Photograph from an automated digital microscope: urine filter membrane, 4× objective.
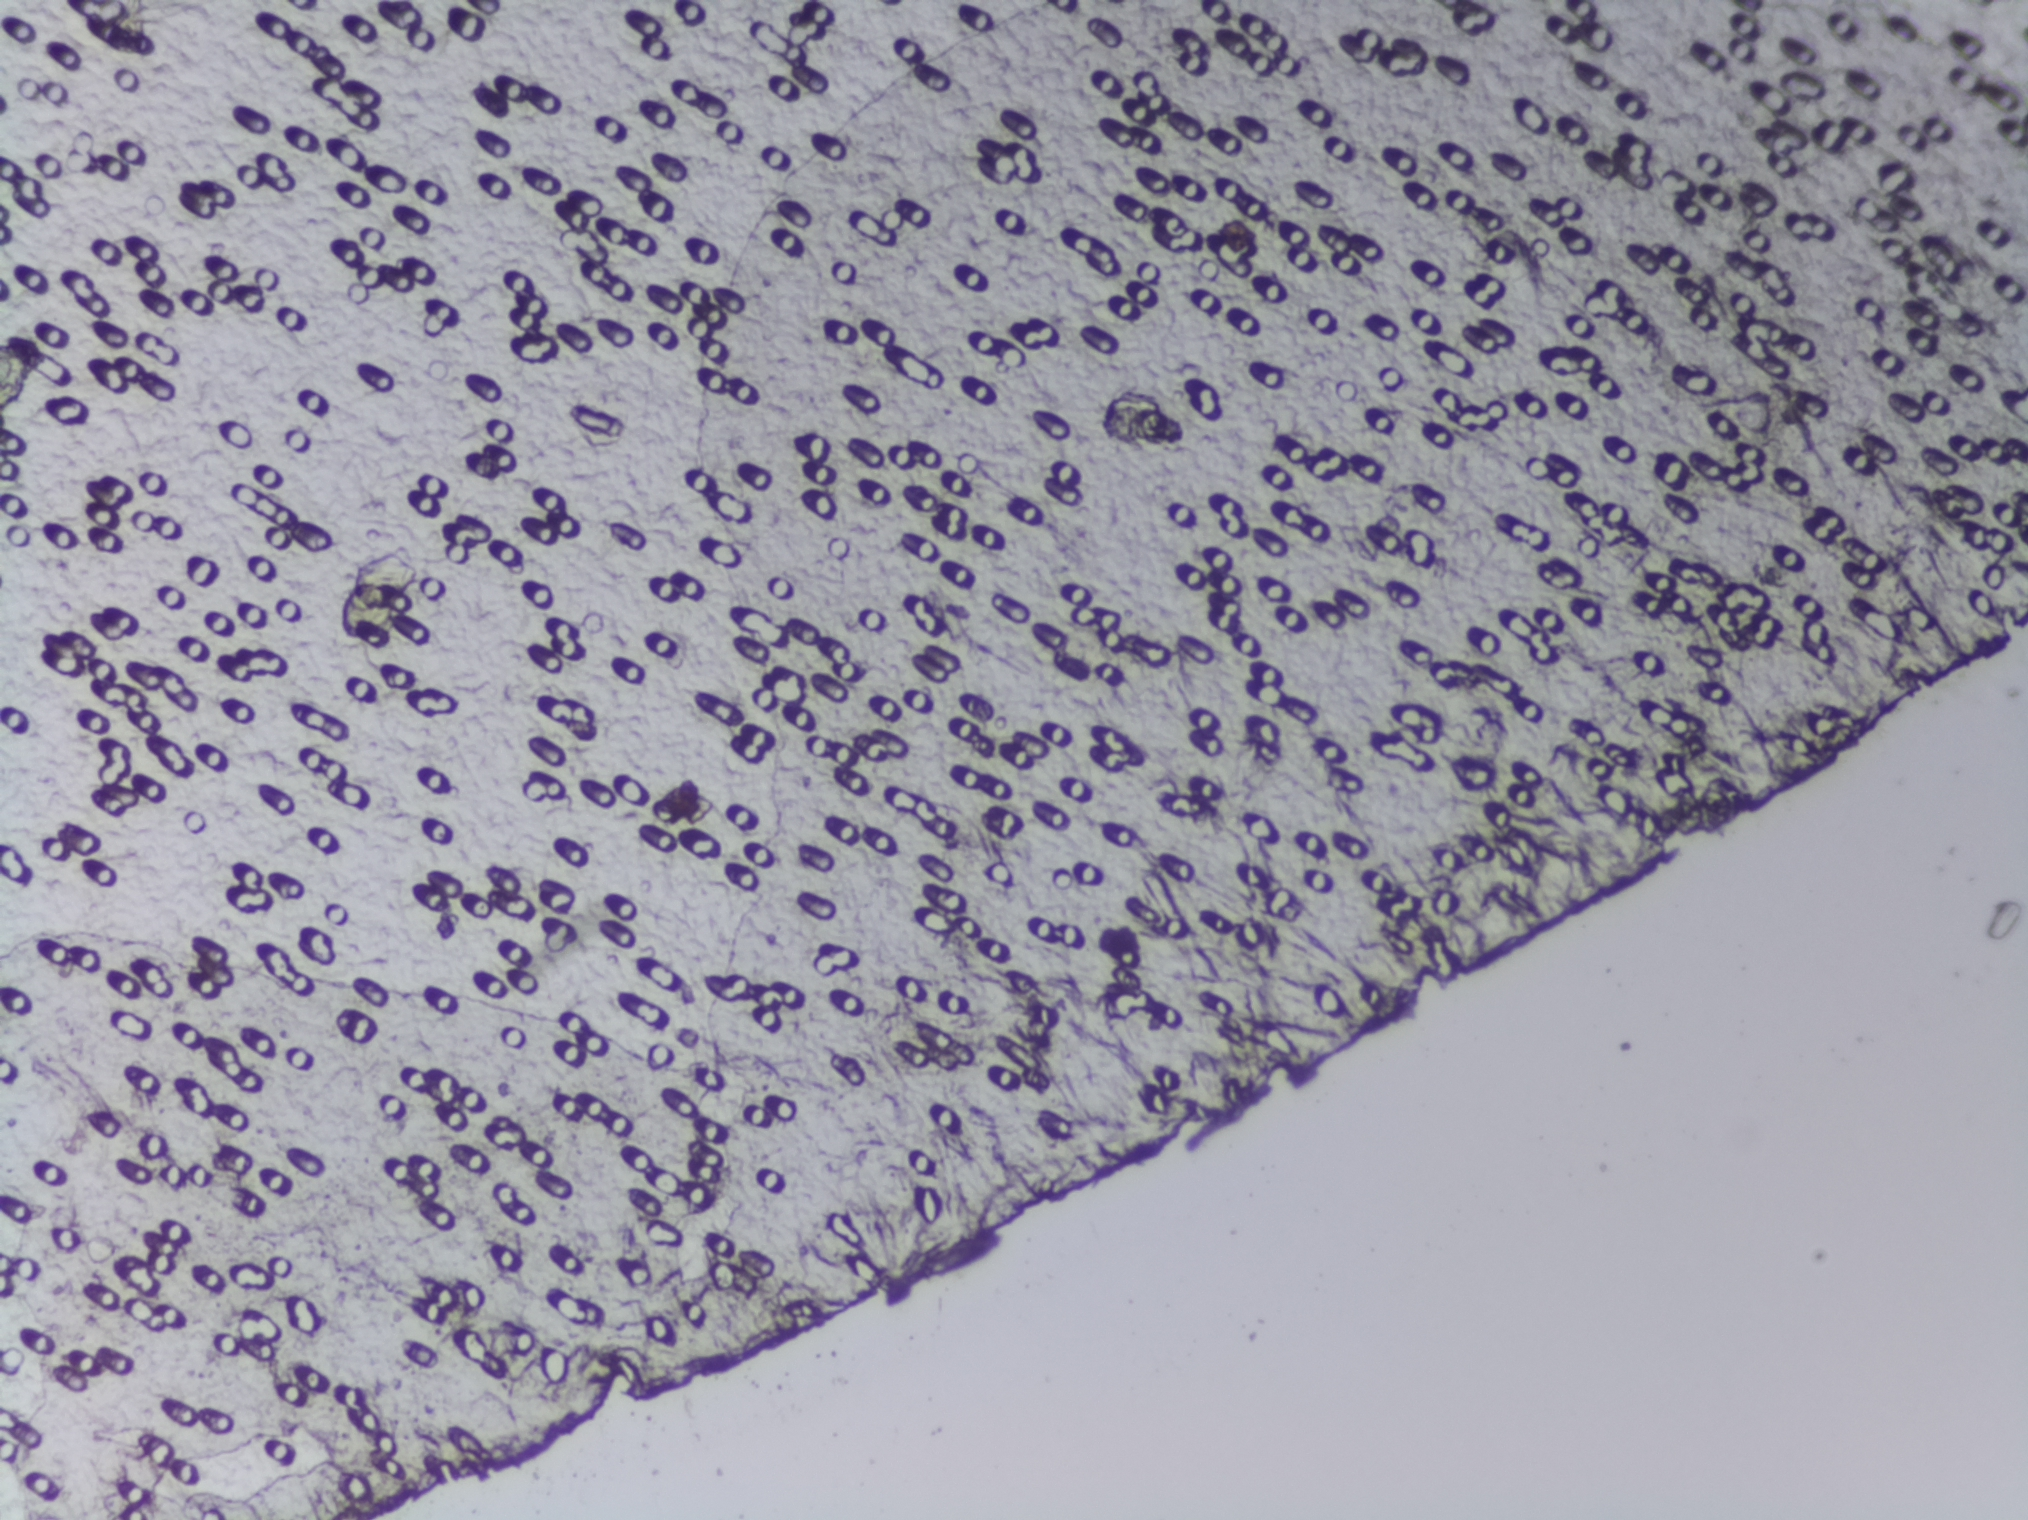
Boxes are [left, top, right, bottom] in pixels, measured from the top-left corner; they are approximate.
No Schistosoma egg is outlined in this image's expert annotation.